One field of view of a urine filter membrane, 4× objective, 2028 × 1520 pixels.
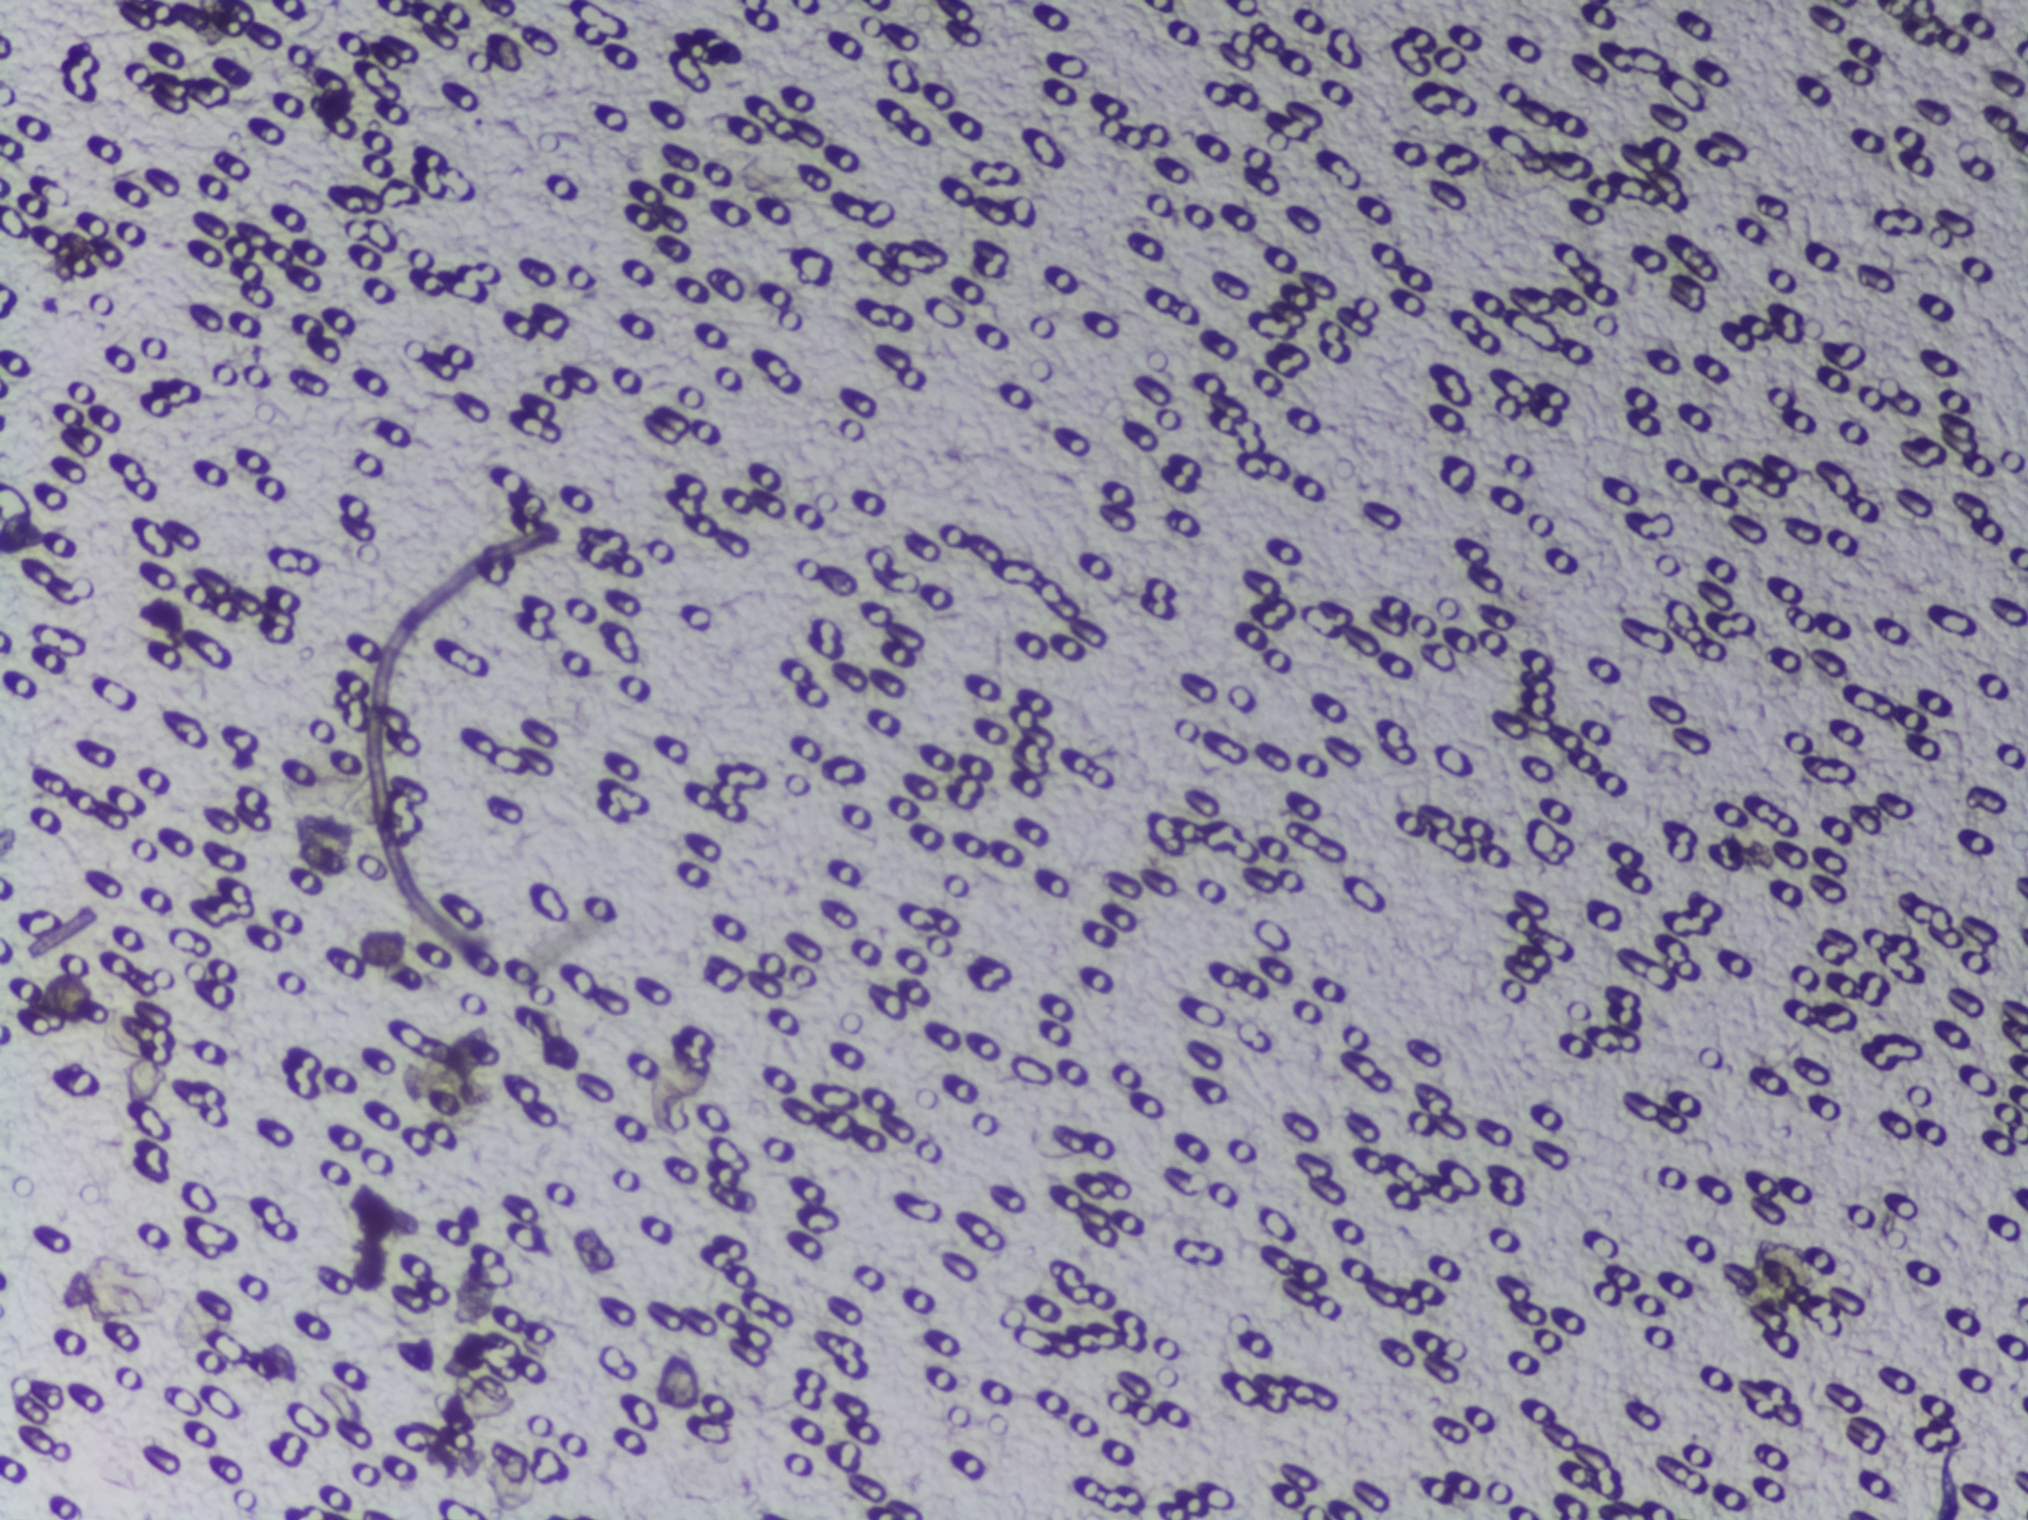
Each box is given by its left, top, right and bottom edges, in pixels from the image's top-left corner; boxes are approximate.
One area of this image is outlined as Schistosoma eggs: (left=124, top=1051, right=168, bottom=1104). An outlined area can hold more than one egg.